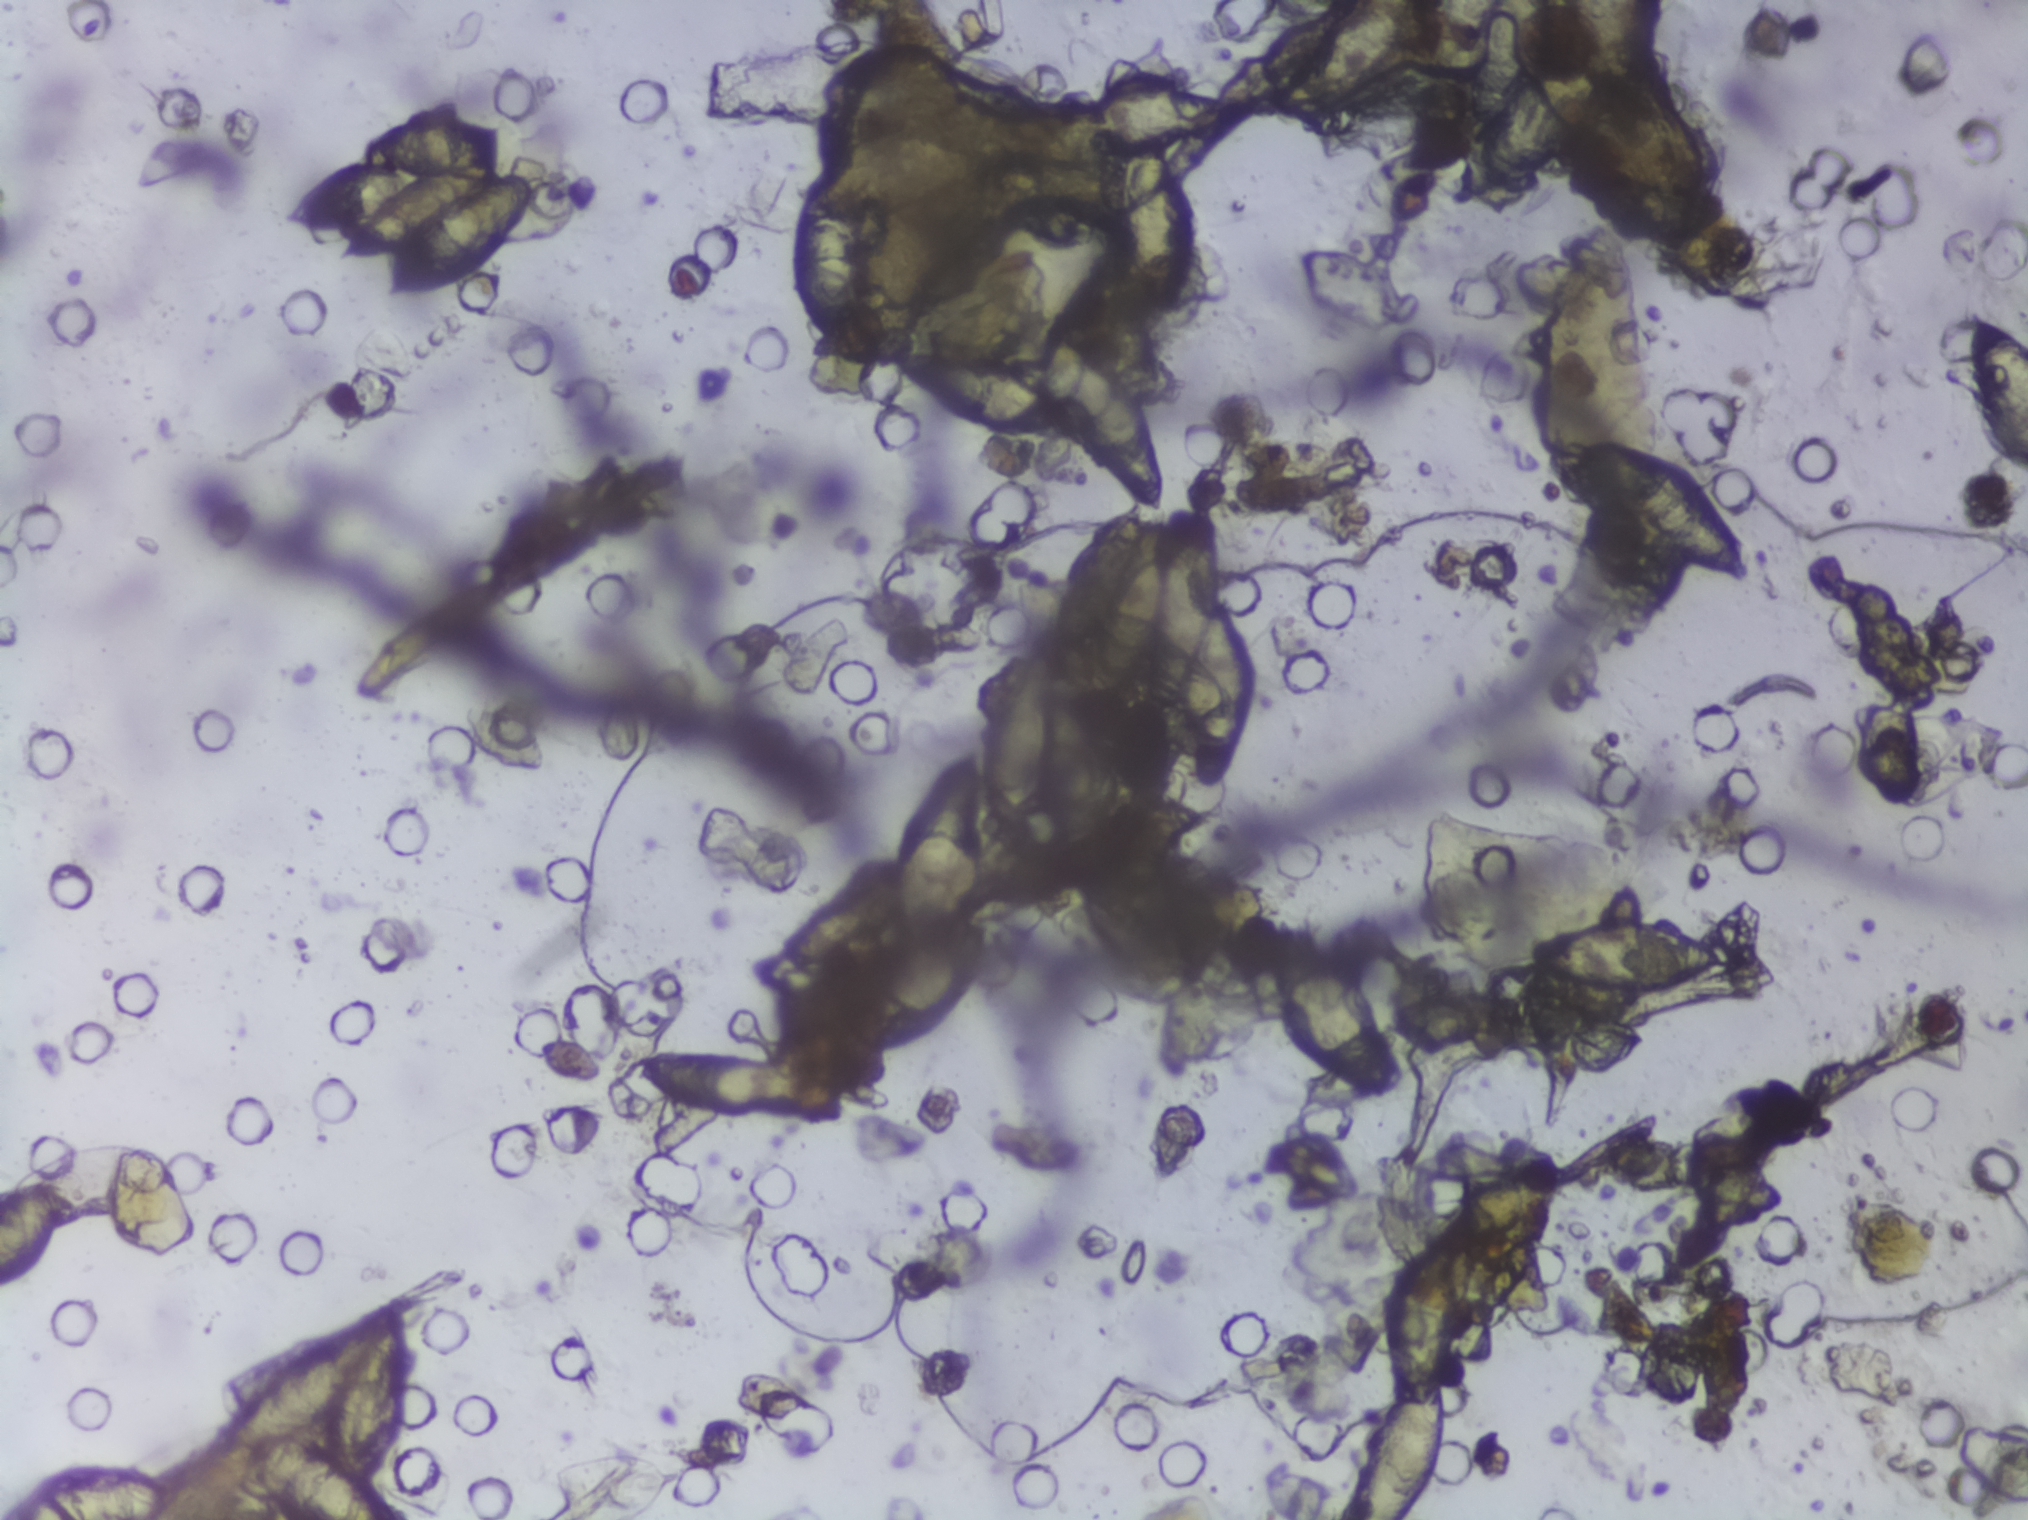
Photograph from an automated digital microscope: urine filter membrane, 4× objective. Field of view: about 1.5 mm wide and 1.1 mm high.
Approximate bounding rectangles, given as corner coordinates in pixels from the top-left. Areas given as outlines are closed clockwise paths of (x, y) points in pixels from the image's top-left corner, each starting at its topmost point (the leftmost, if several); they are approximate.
The expert annotation outlines Schistosoma eggs in 14 areas, left to right: box (x1=0, y1=1176, x2=68, y2=1286) (reaching the left edge of the frame); box (x1=0, y1=1466, x2=179, y2=1519) (reaching the left and bottom edges of the frame); box (x1=220, y1=1304, x2=410, y2=1519) (reaching the bottom edge of the frame); box (x1=280, y1=116, x2=534, y2=295); box (x1=619, y1=1038, x2=841, y2=1122); box (x1=793, y1=167, x2=875, y2=348); outline (1066, 333), (1101, 346), (1149, 394), (1163, 475), (1161, 503), (1143, 499), (1144, 512), (1167, 516), (1196, 503), (1217, 527), (1231, 597), (1262, 657), (1263, 713), (1243, 760), (1224, 777), (1203, 782), (1191, 748), (1173, 752), (1158, 738), (1157, 698), (1148, 678), (1152, 665), (1148, 672), (1145, 665), (1125, 694), (1112, 697), (1102, 690), (1117, 748), (1117, 779), (1095, 848), (1083, 859), (1052, 854), (1037, 805), (1019, 827), (1004, 827), (985, 811), (986, 886), (969, 915), (984, 925), (979, 970), (932, 1035), (872, 1055), (843, 1037), (842, 1012), (858, 963), (895, 921), (885, 903), (893, 833), (936, 760), (960, 740), (975, 742), (983, 687), (997, 664), (1023, 647), (1046, 680), (1045, 614), (1068, 535), (1120, 487), (1059, 428), (1004, 431), (961, 424), (893, 369), (912, 347), (936, 343), (1009, 375), (1044, 400), (1043, 372), (1053, 342) (eggs clustered together); box (x1=1108, y1=34, x2=1196, y2=313); box (x1=1261, y1=938, x2=1404, y2=1094); box (x1=1337, y1=1228, x2=1466, y2=1519) (reaching the bottom edge of the frame); box (x1=1529, y1=913, x2=1717, y2=986); box (x1=1563, y1=433, x2=1759, y2=580); box (x1=1659, y1=233, x2=1773, y2=311); box (x1=1965, y1=305, x2=2027, y2=471) (reaching the right edge of the frame). Eggs that touch can end up inside the same outlined area.